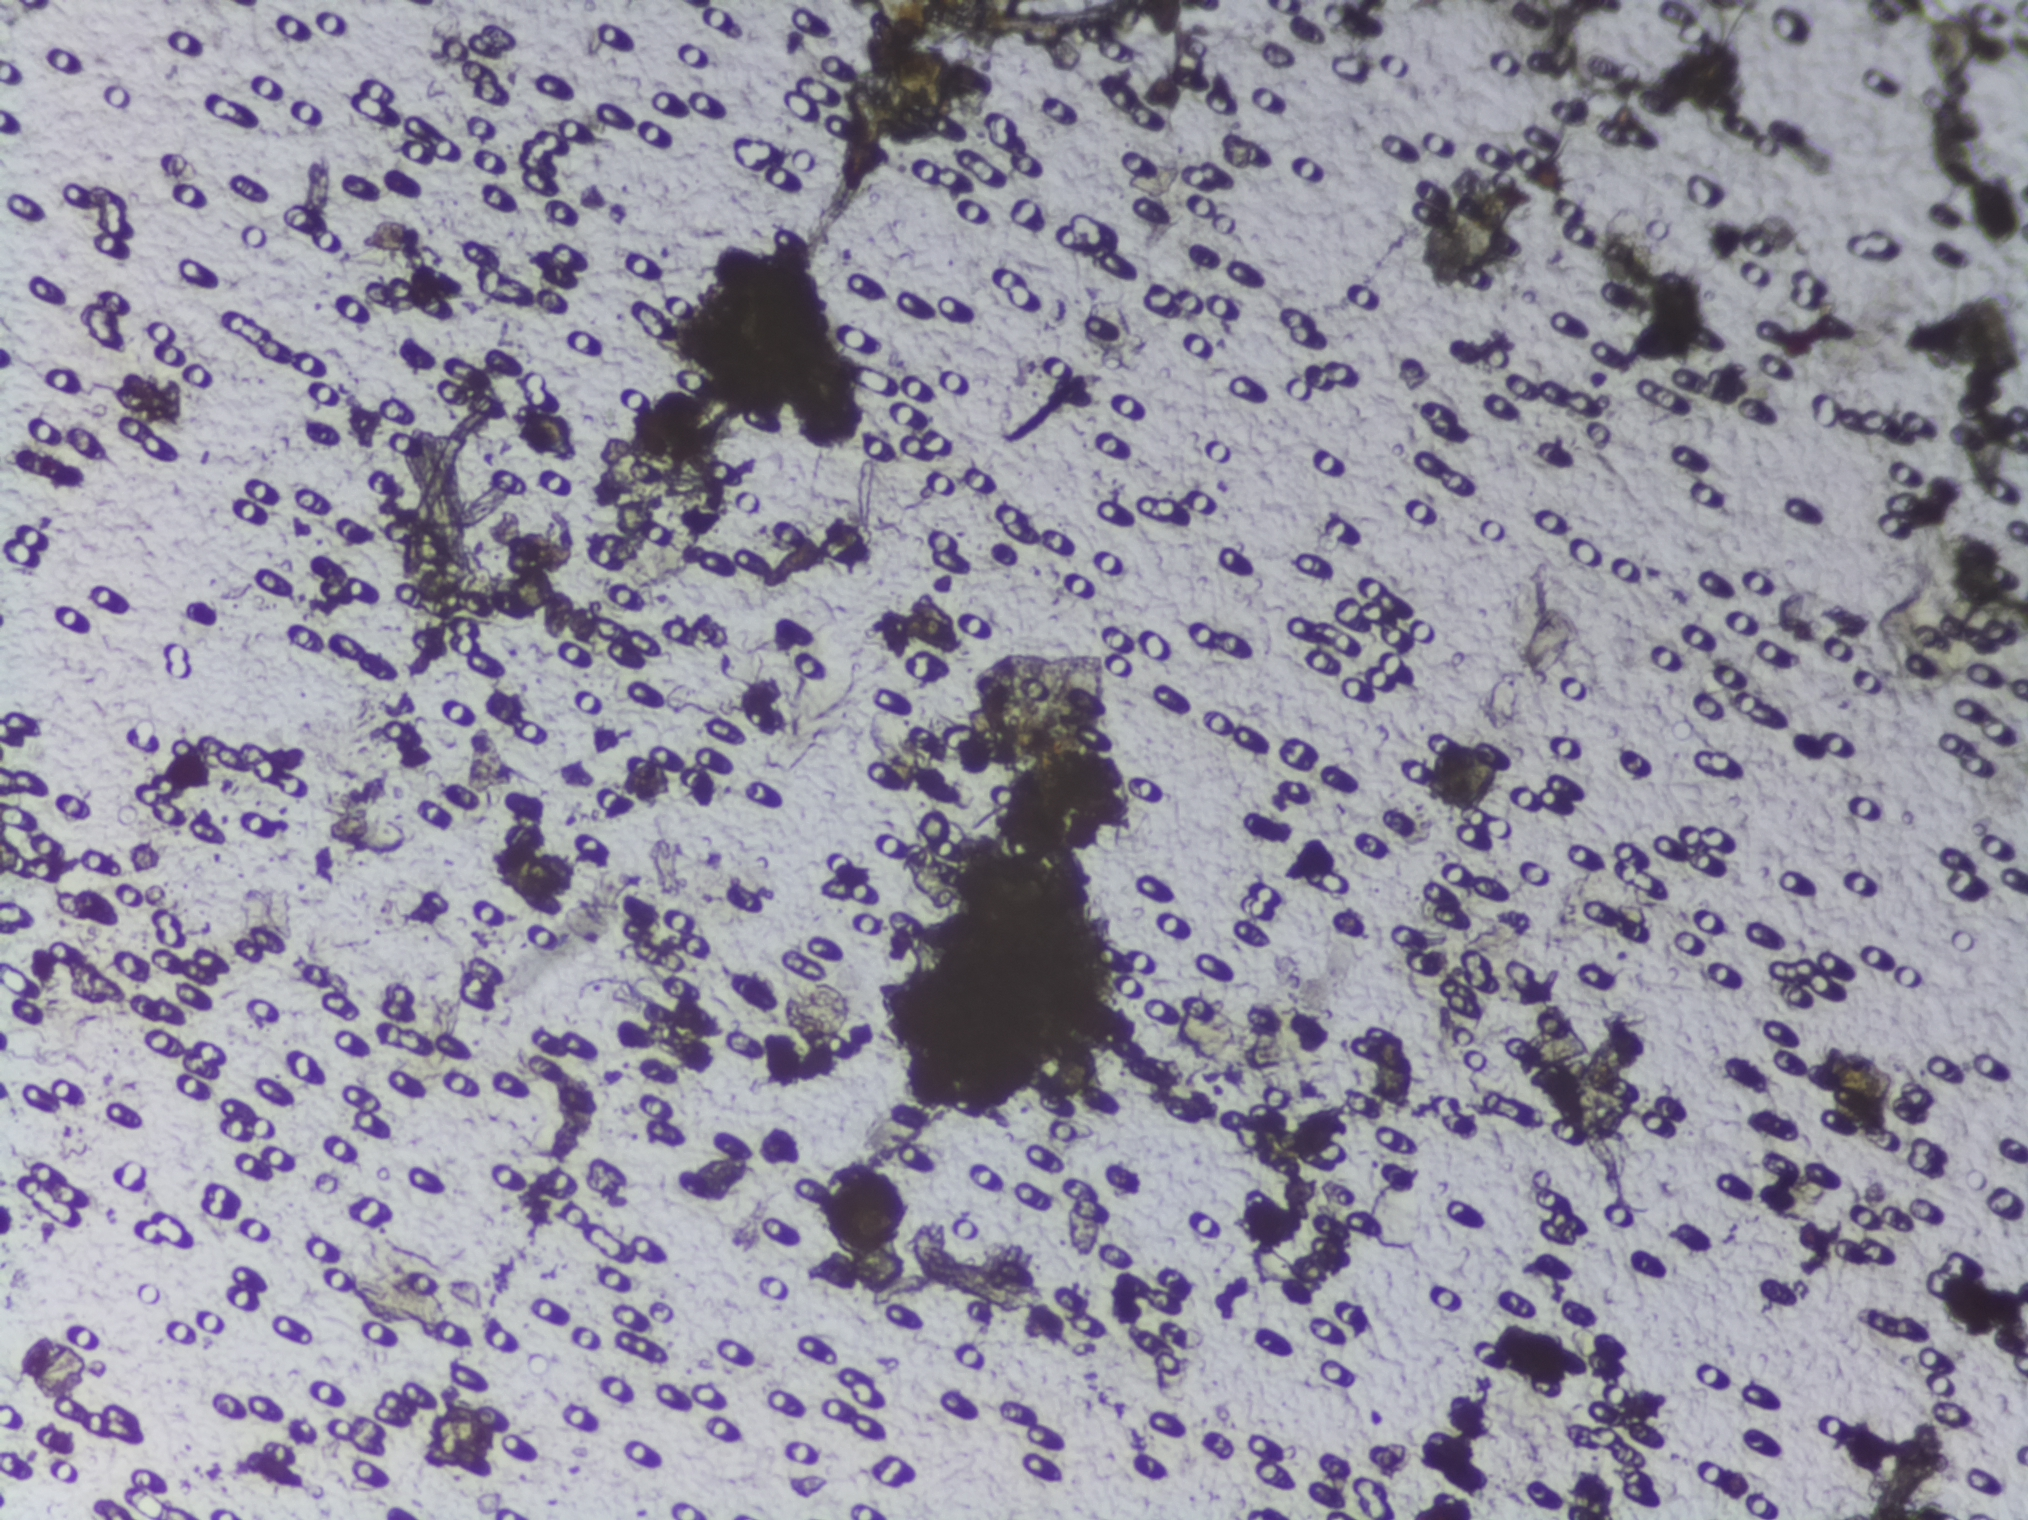
Urine filtration membrane under a 4× objective, photographed by an automated digital microscope. Field of view: about 1.5 mm wide and 1.1 mm high.
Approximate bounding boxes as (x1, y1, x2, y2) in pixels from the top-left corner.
The expert annotation outlines no Schistosoma egg in this image.